Photomicrograph of a urine filtration membrane, 4× objective. The field of view is about 1.5 mm × 1.1 mm.
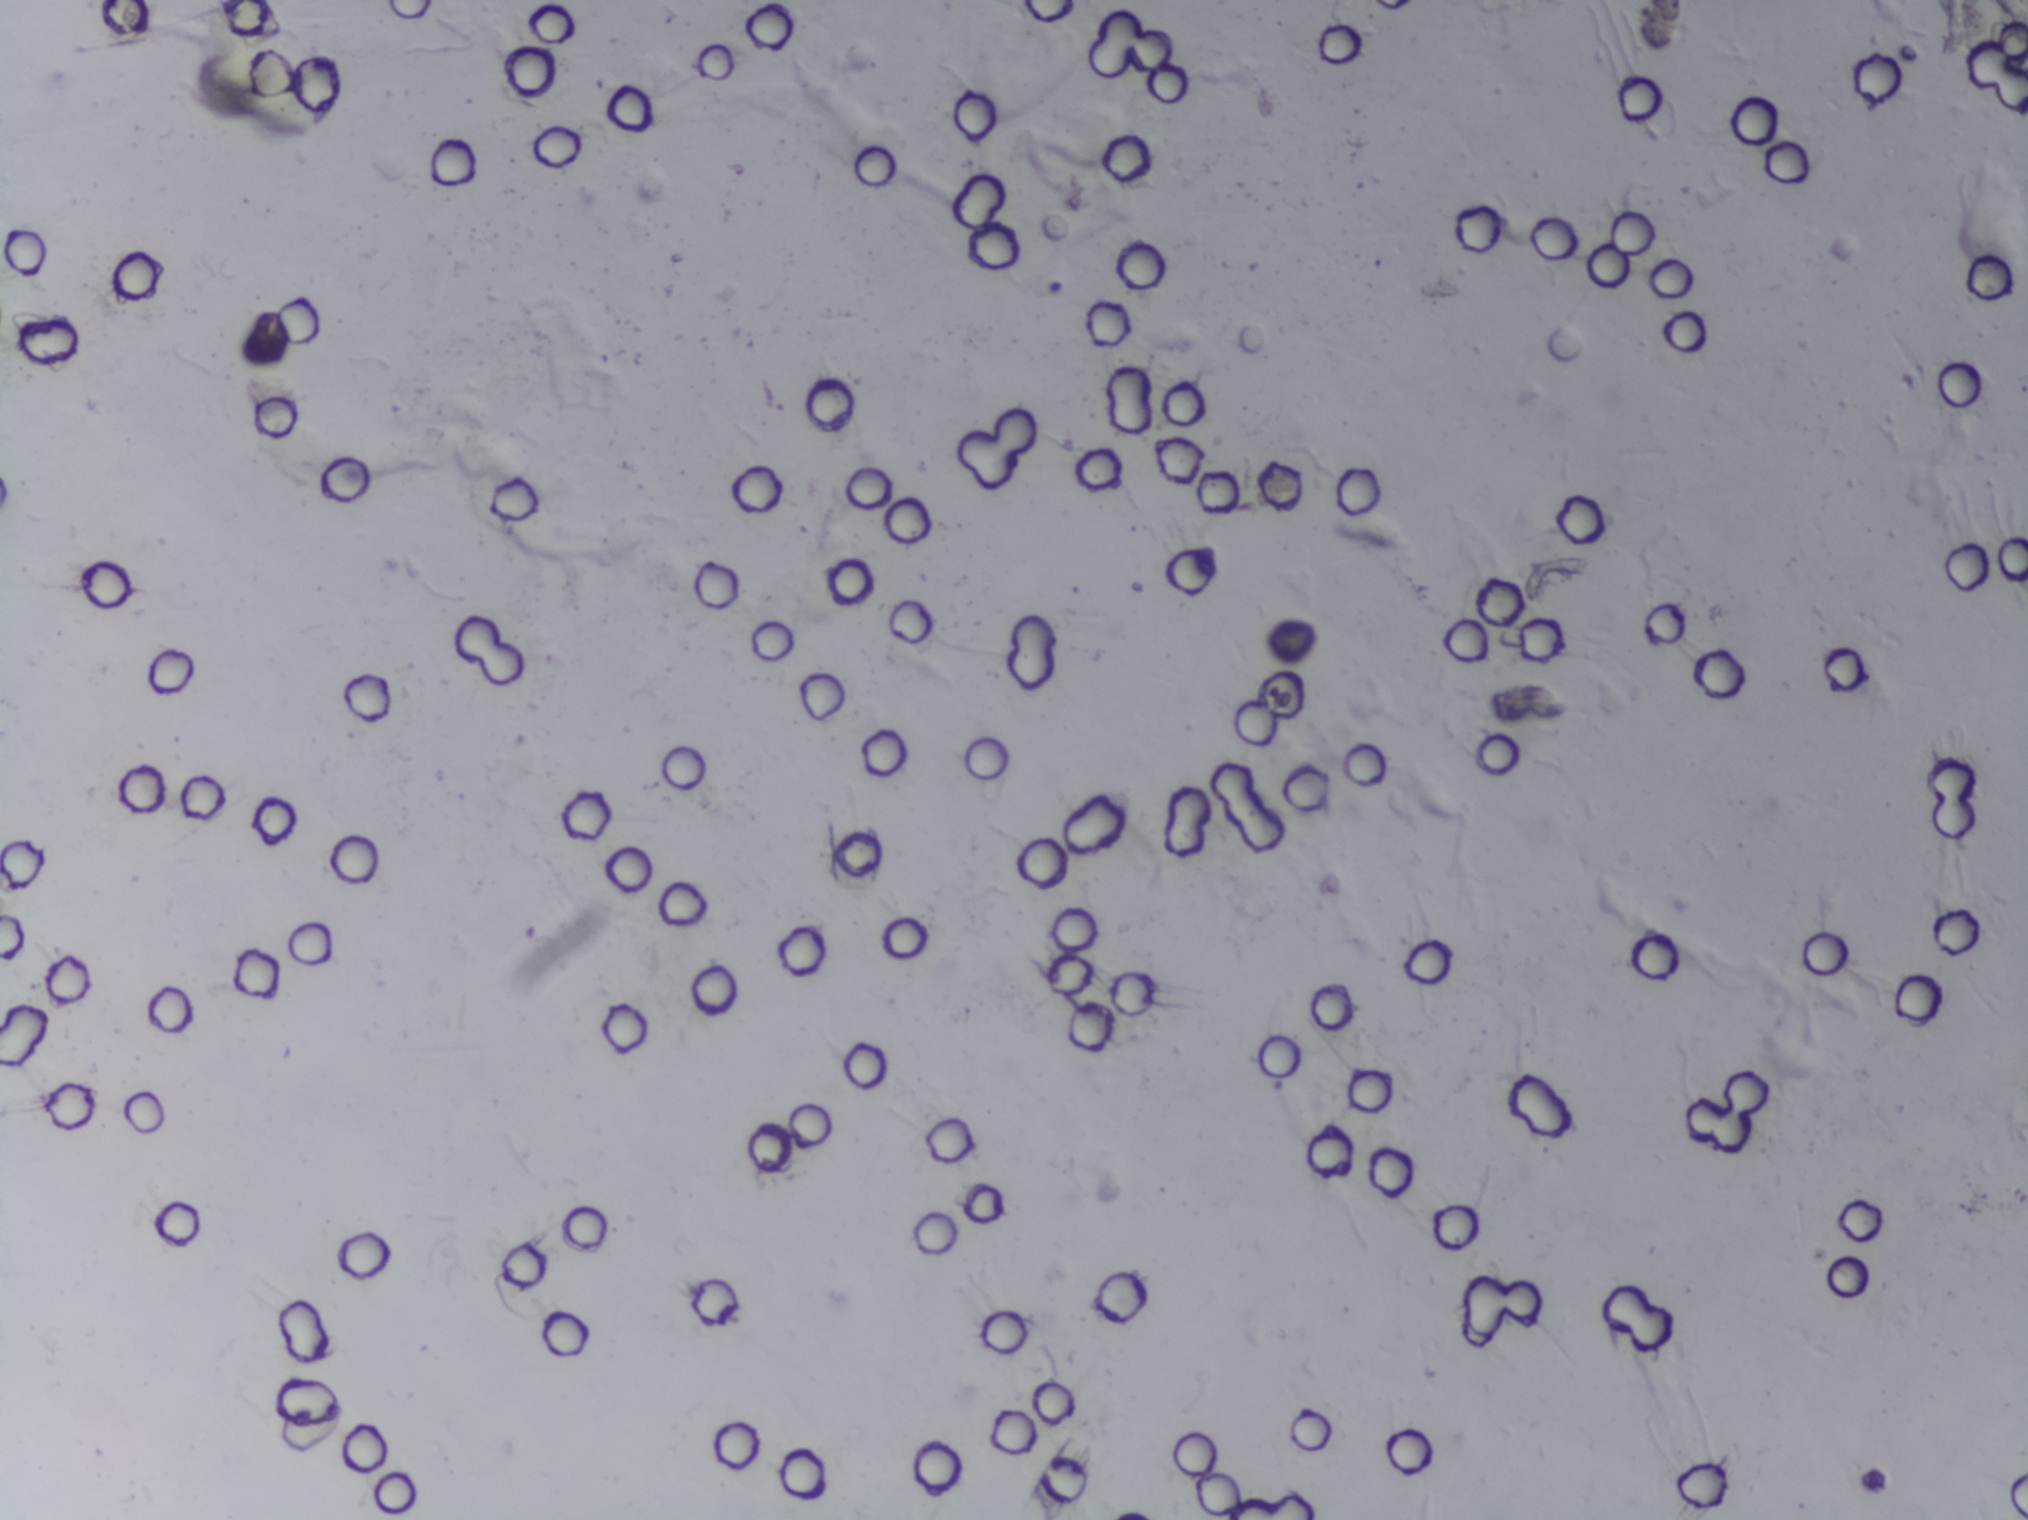
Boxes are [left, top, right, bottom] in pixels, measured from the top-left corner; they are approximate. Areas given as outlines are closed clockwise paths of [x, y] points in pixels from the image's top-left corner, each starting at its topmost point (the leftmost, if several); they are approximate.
The expert annotation outlines no Schistosoma egg in this image.